Photomicrograph of a urine filtration membrane, 4× objective.
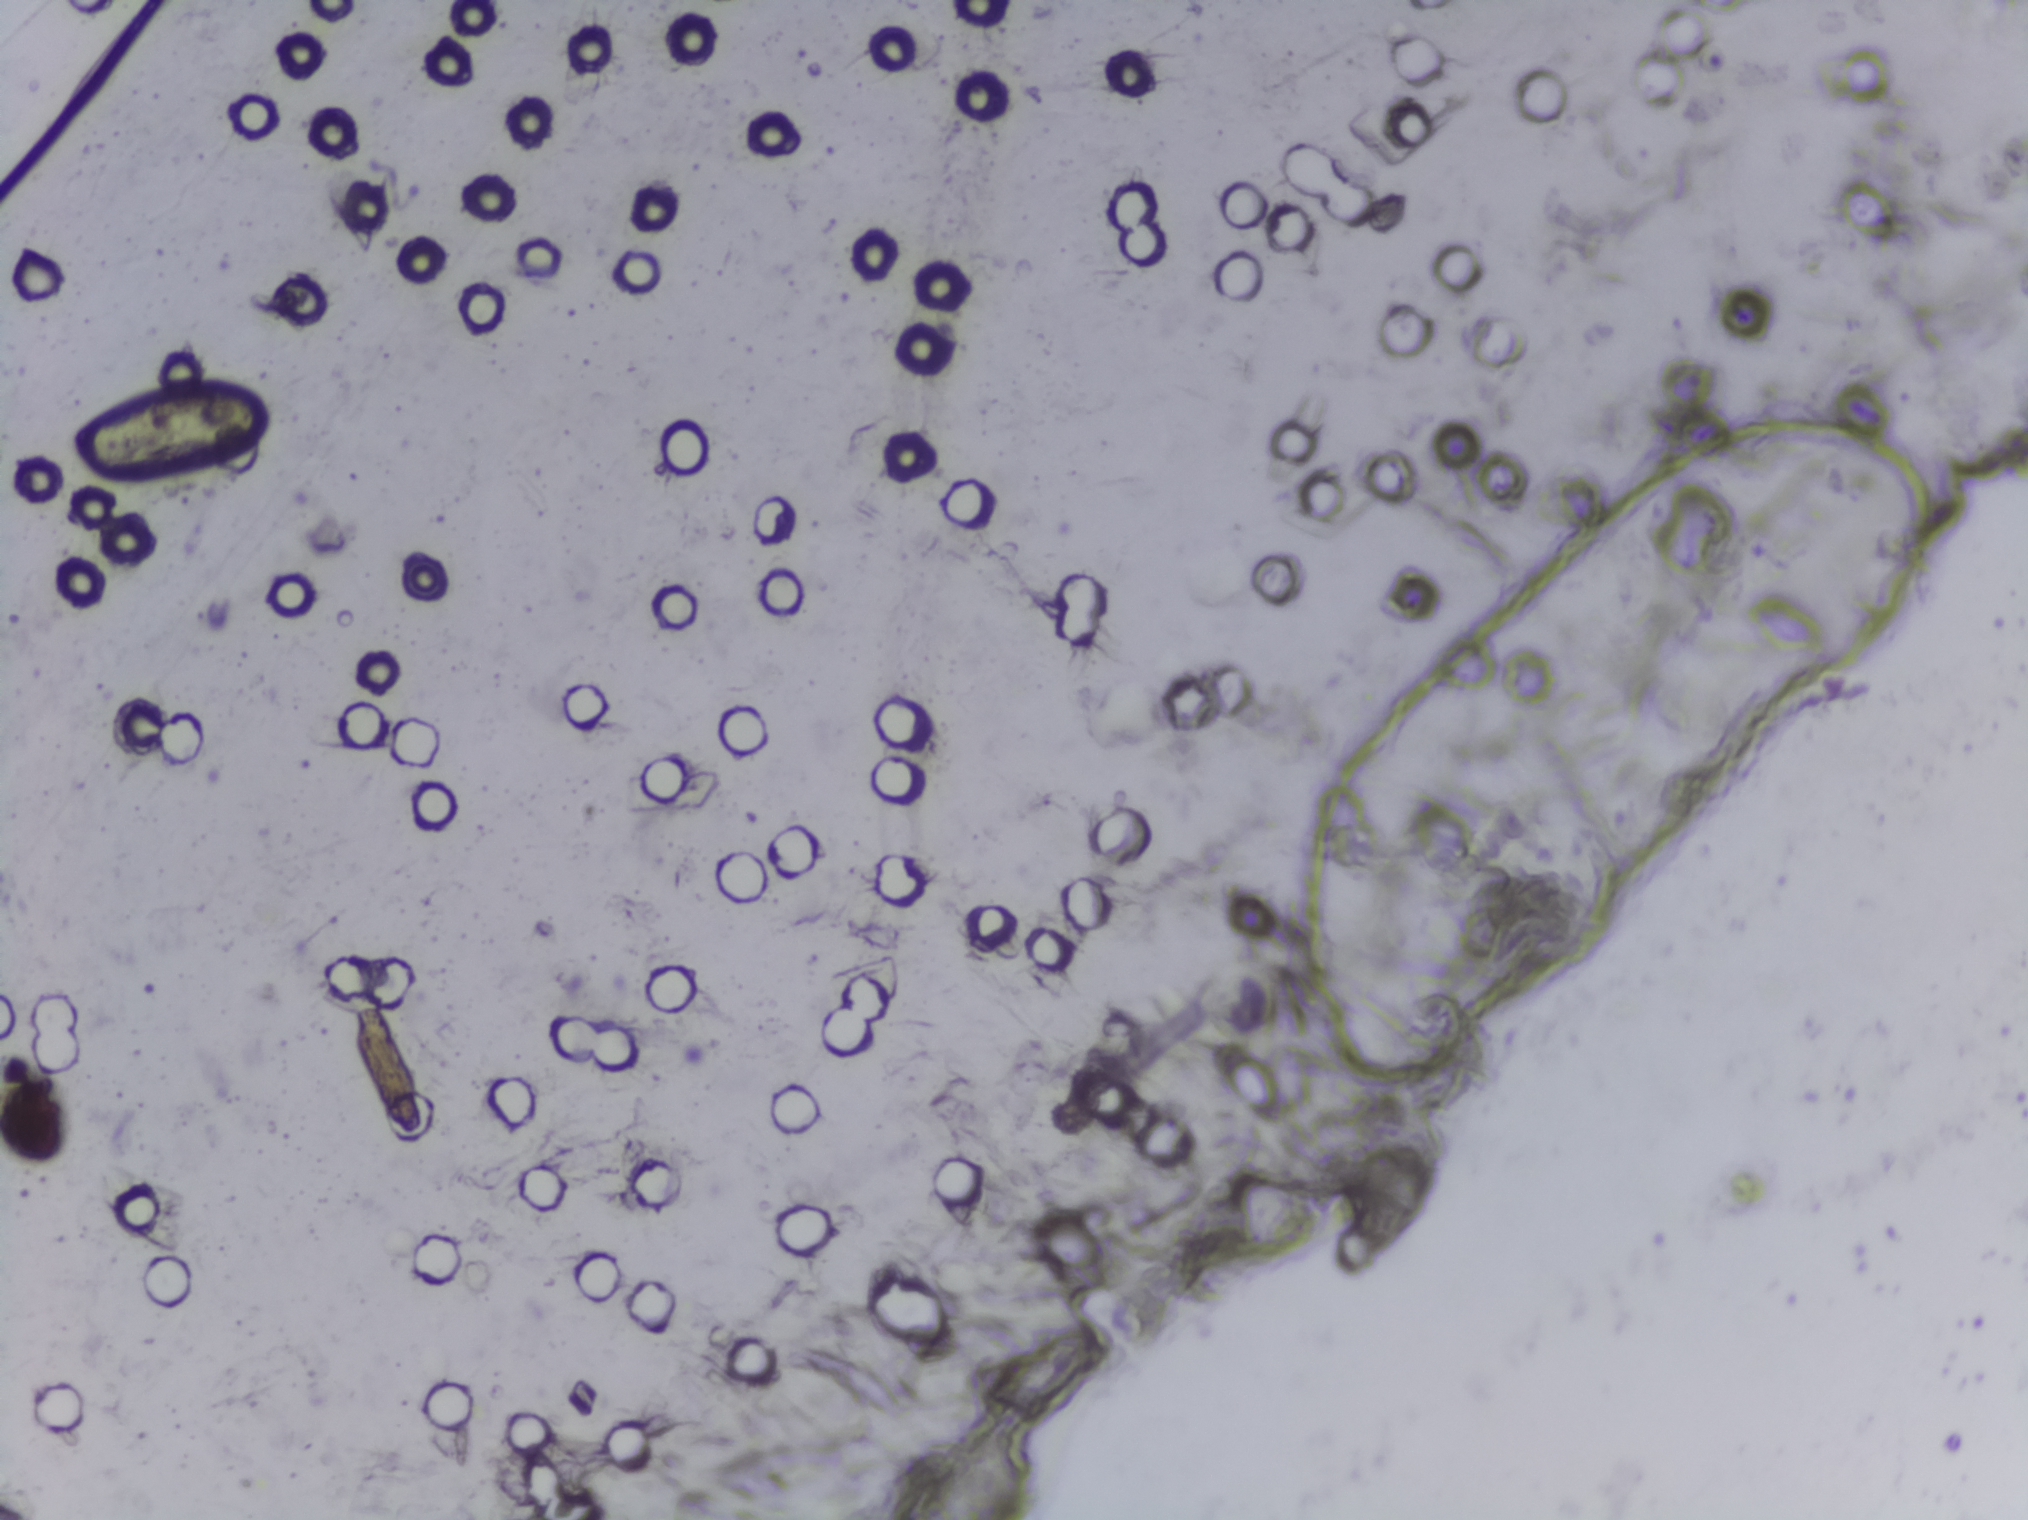
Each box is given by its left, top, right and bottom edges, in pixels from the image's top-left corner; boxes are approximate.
Schistosoma eggs are outlined in the expert annotation at (left=73, top=382, right=266, bottom=481). Eggs that touch can end up inside the same outlined area.